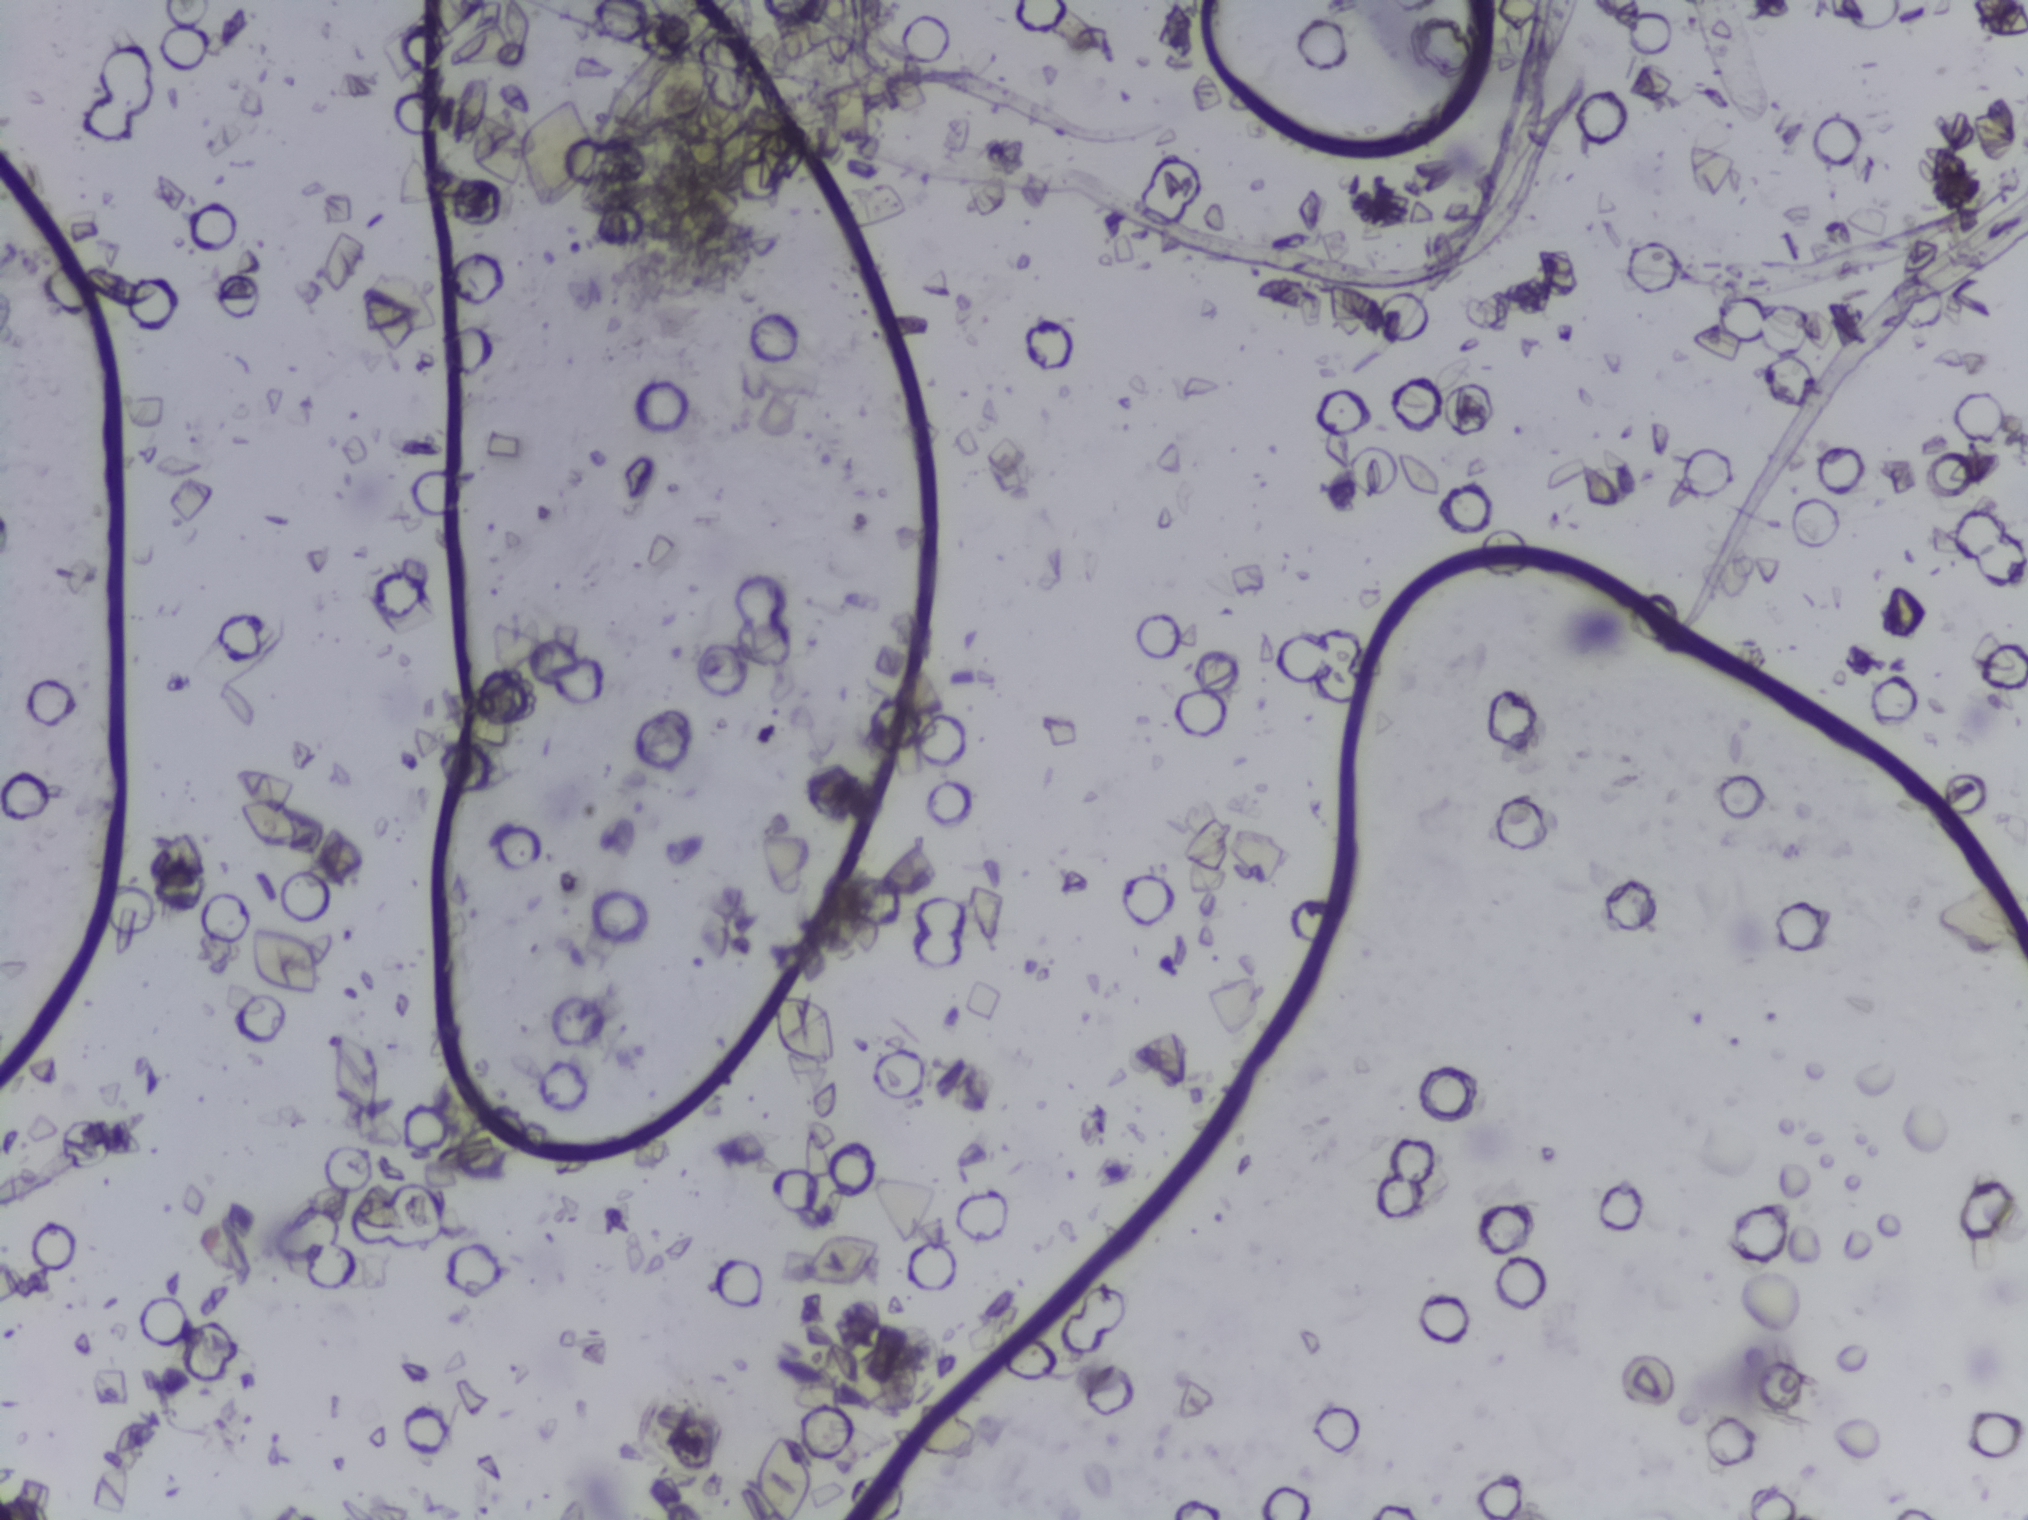
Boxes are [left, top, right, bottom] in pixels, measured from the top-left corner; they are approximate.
The expert annotation outlines no Schistosoma egg in this image.
Microscope photograph (4× objective) of a membrane that a urine sample was filtered through.